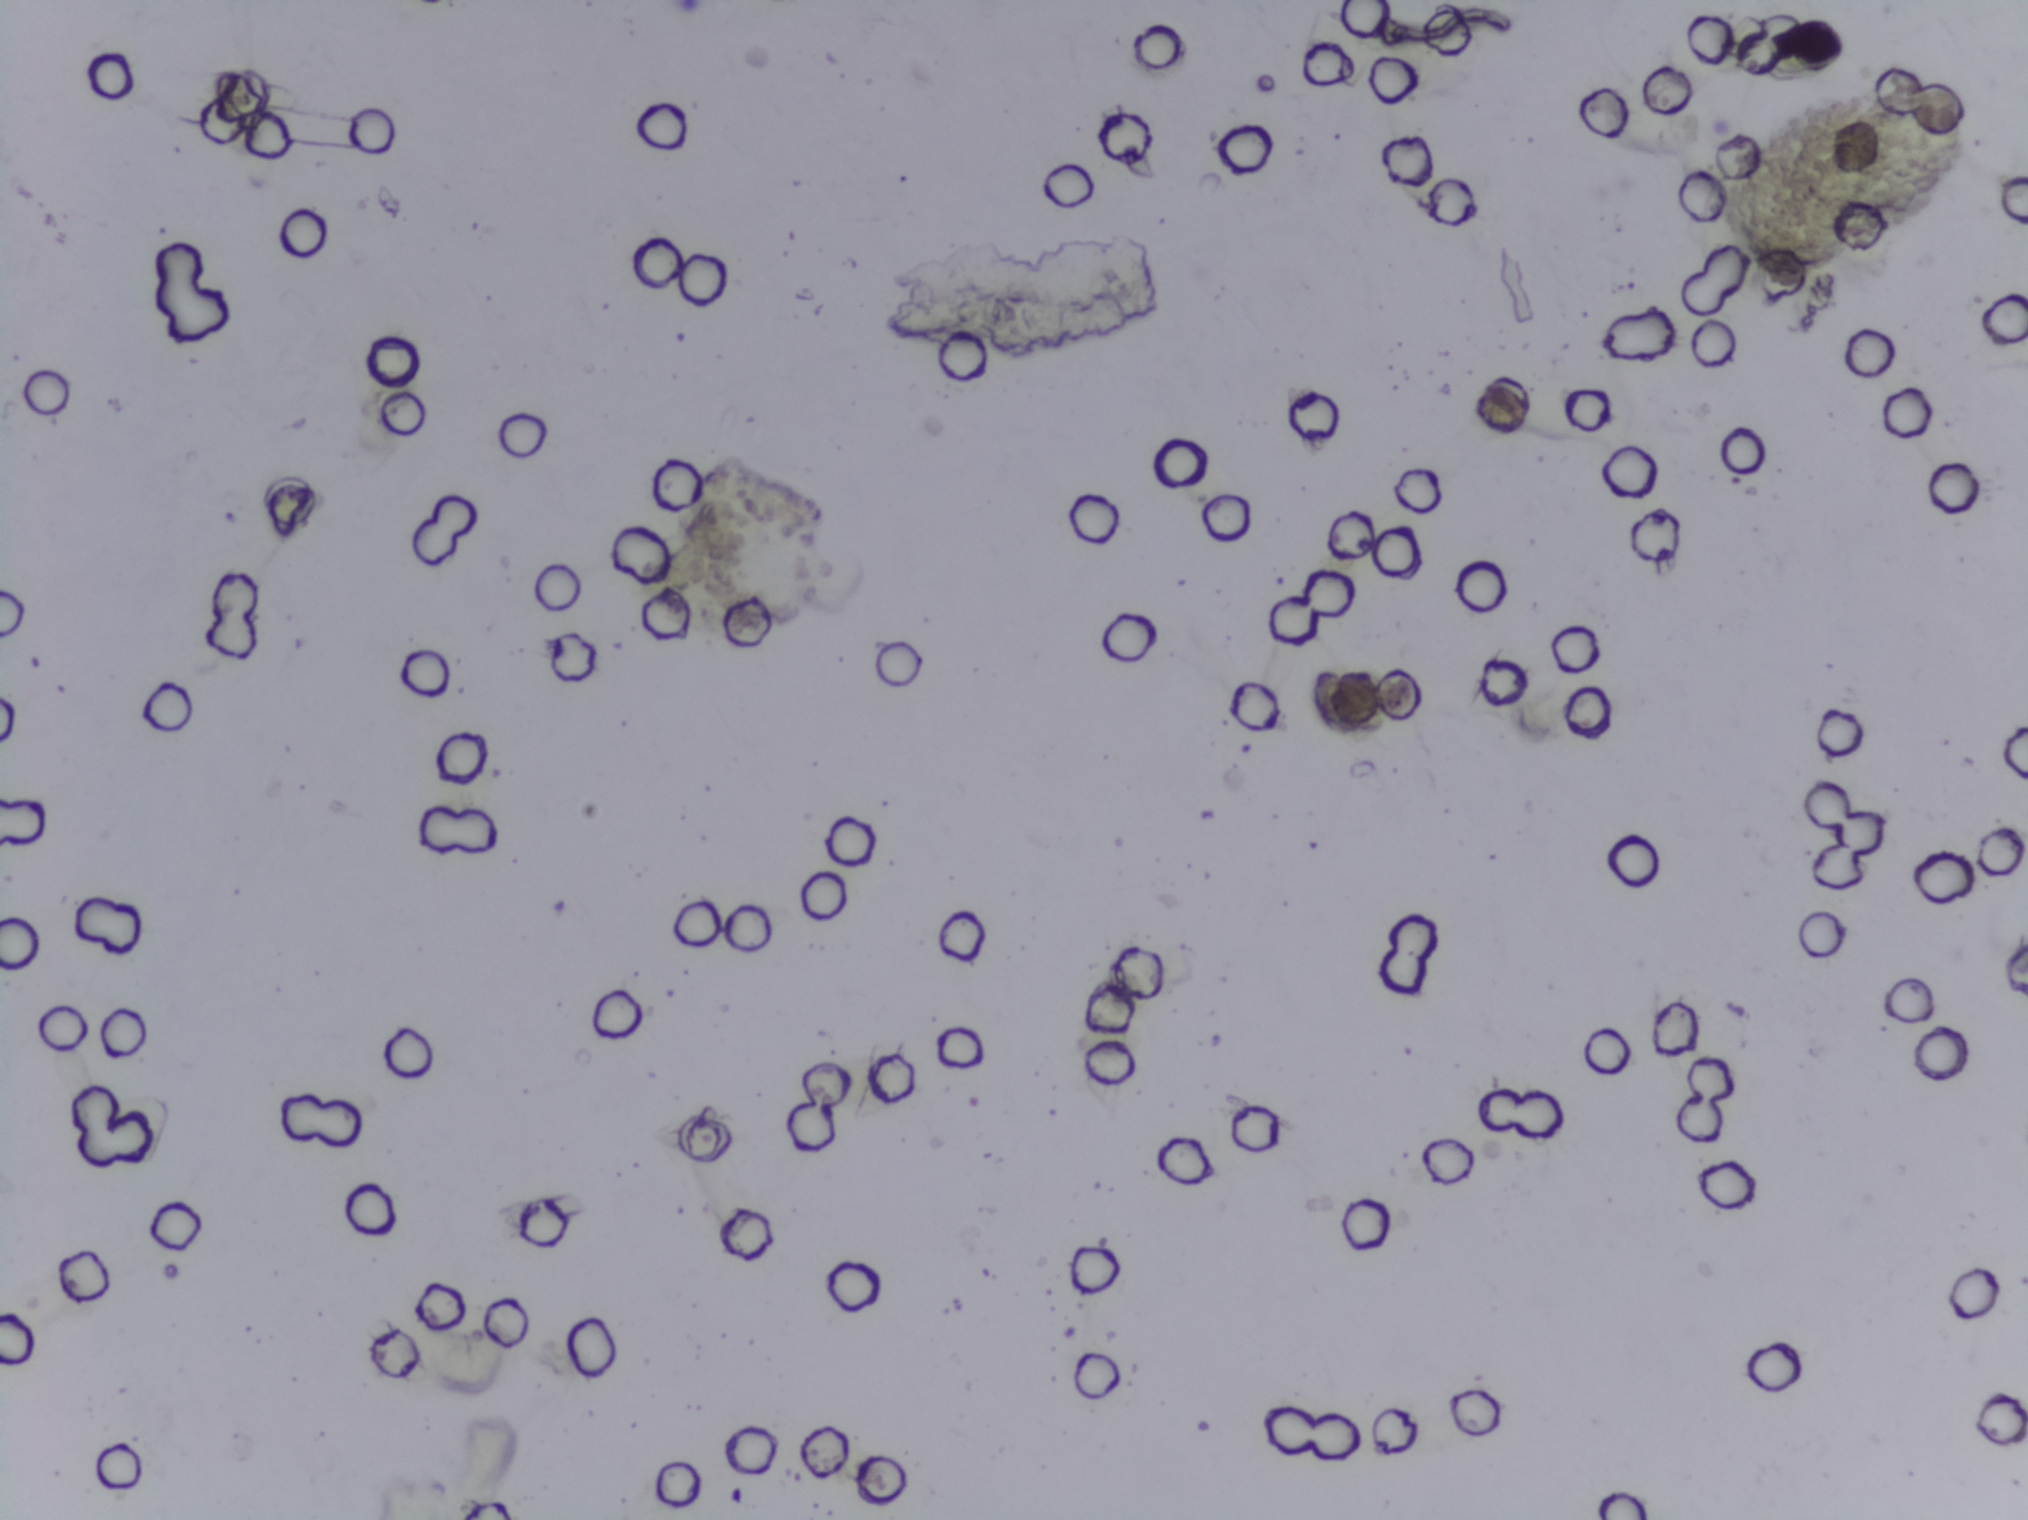
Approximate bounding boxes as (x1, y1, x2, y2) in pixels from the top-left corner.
Schistosoma eggs: none outlined.
Microscope photograph (4× objective) of a membrane that a urine sample was filtered through.